Microscope photograph (4× objective) of a membrane that a urine sample was filtered through. Field of view: about 1.5 mm wide and 1.1 mm high.
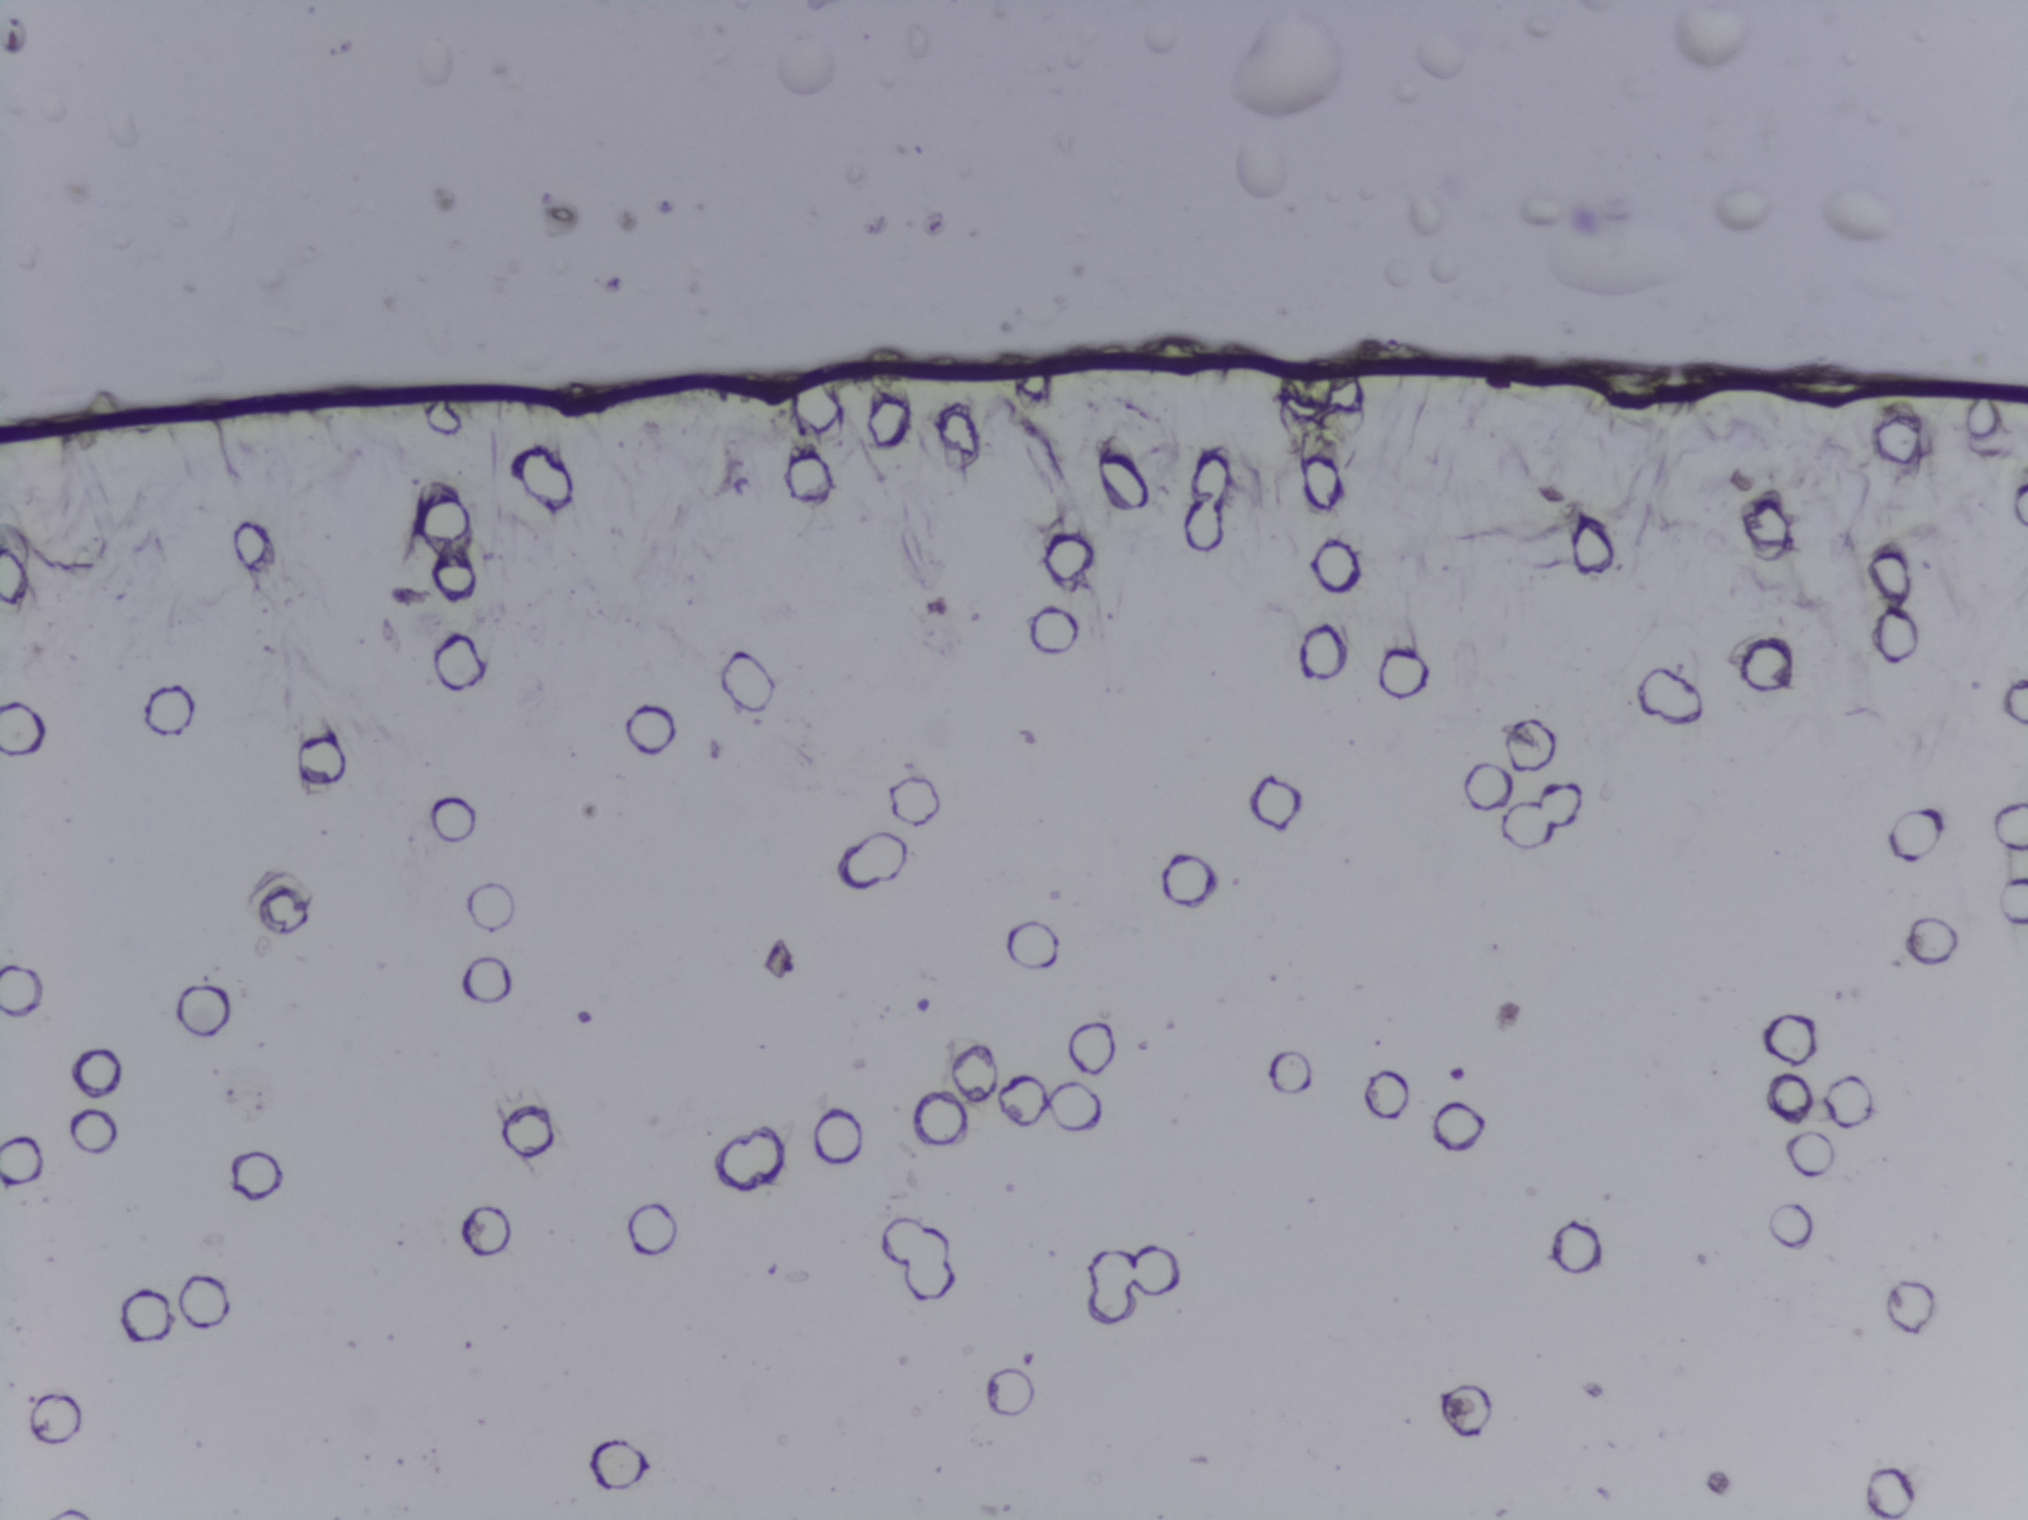
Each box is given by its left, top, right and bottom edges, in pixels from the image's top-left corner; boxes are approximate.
Schistosoma eggs: none outlined.